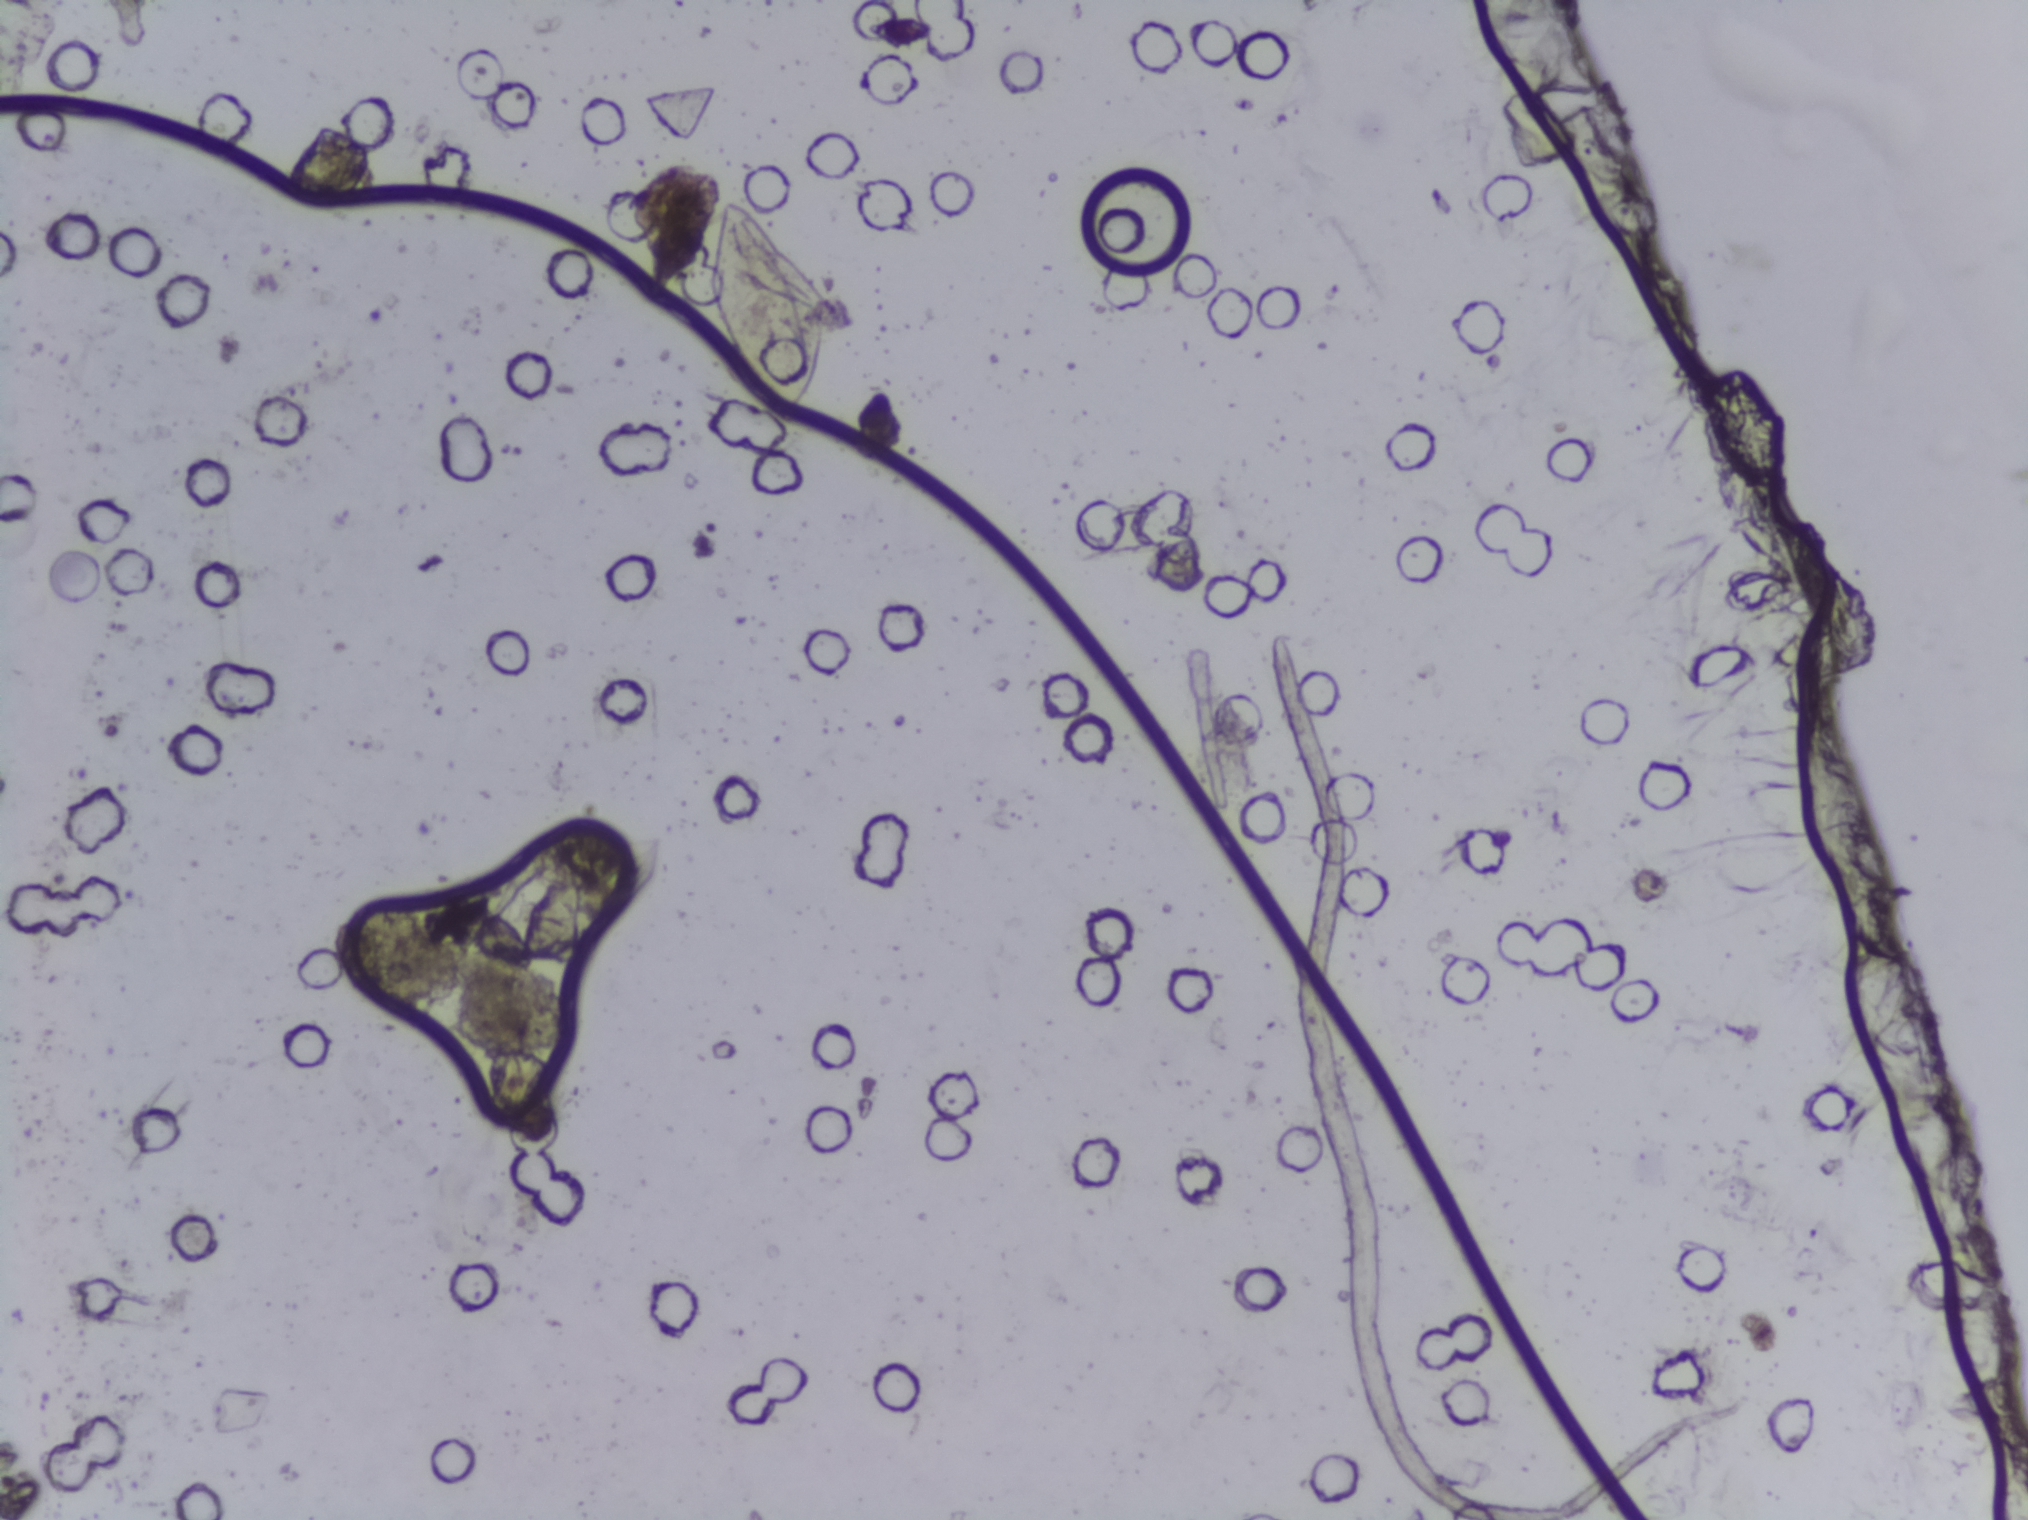
Photomicrograph of a urine filtration membrane, 4× objective.
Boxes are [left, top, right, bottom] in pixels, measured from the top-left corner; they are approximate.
Schistosoma eggs are outlined in the expert annotation at [471, 829, 670, 969] and [703, 195, 830, 428] (left to right). The marked pixels themselves, not the boxes around them, cover about 1.2% of the image. A single outlined area may contain several eggs.